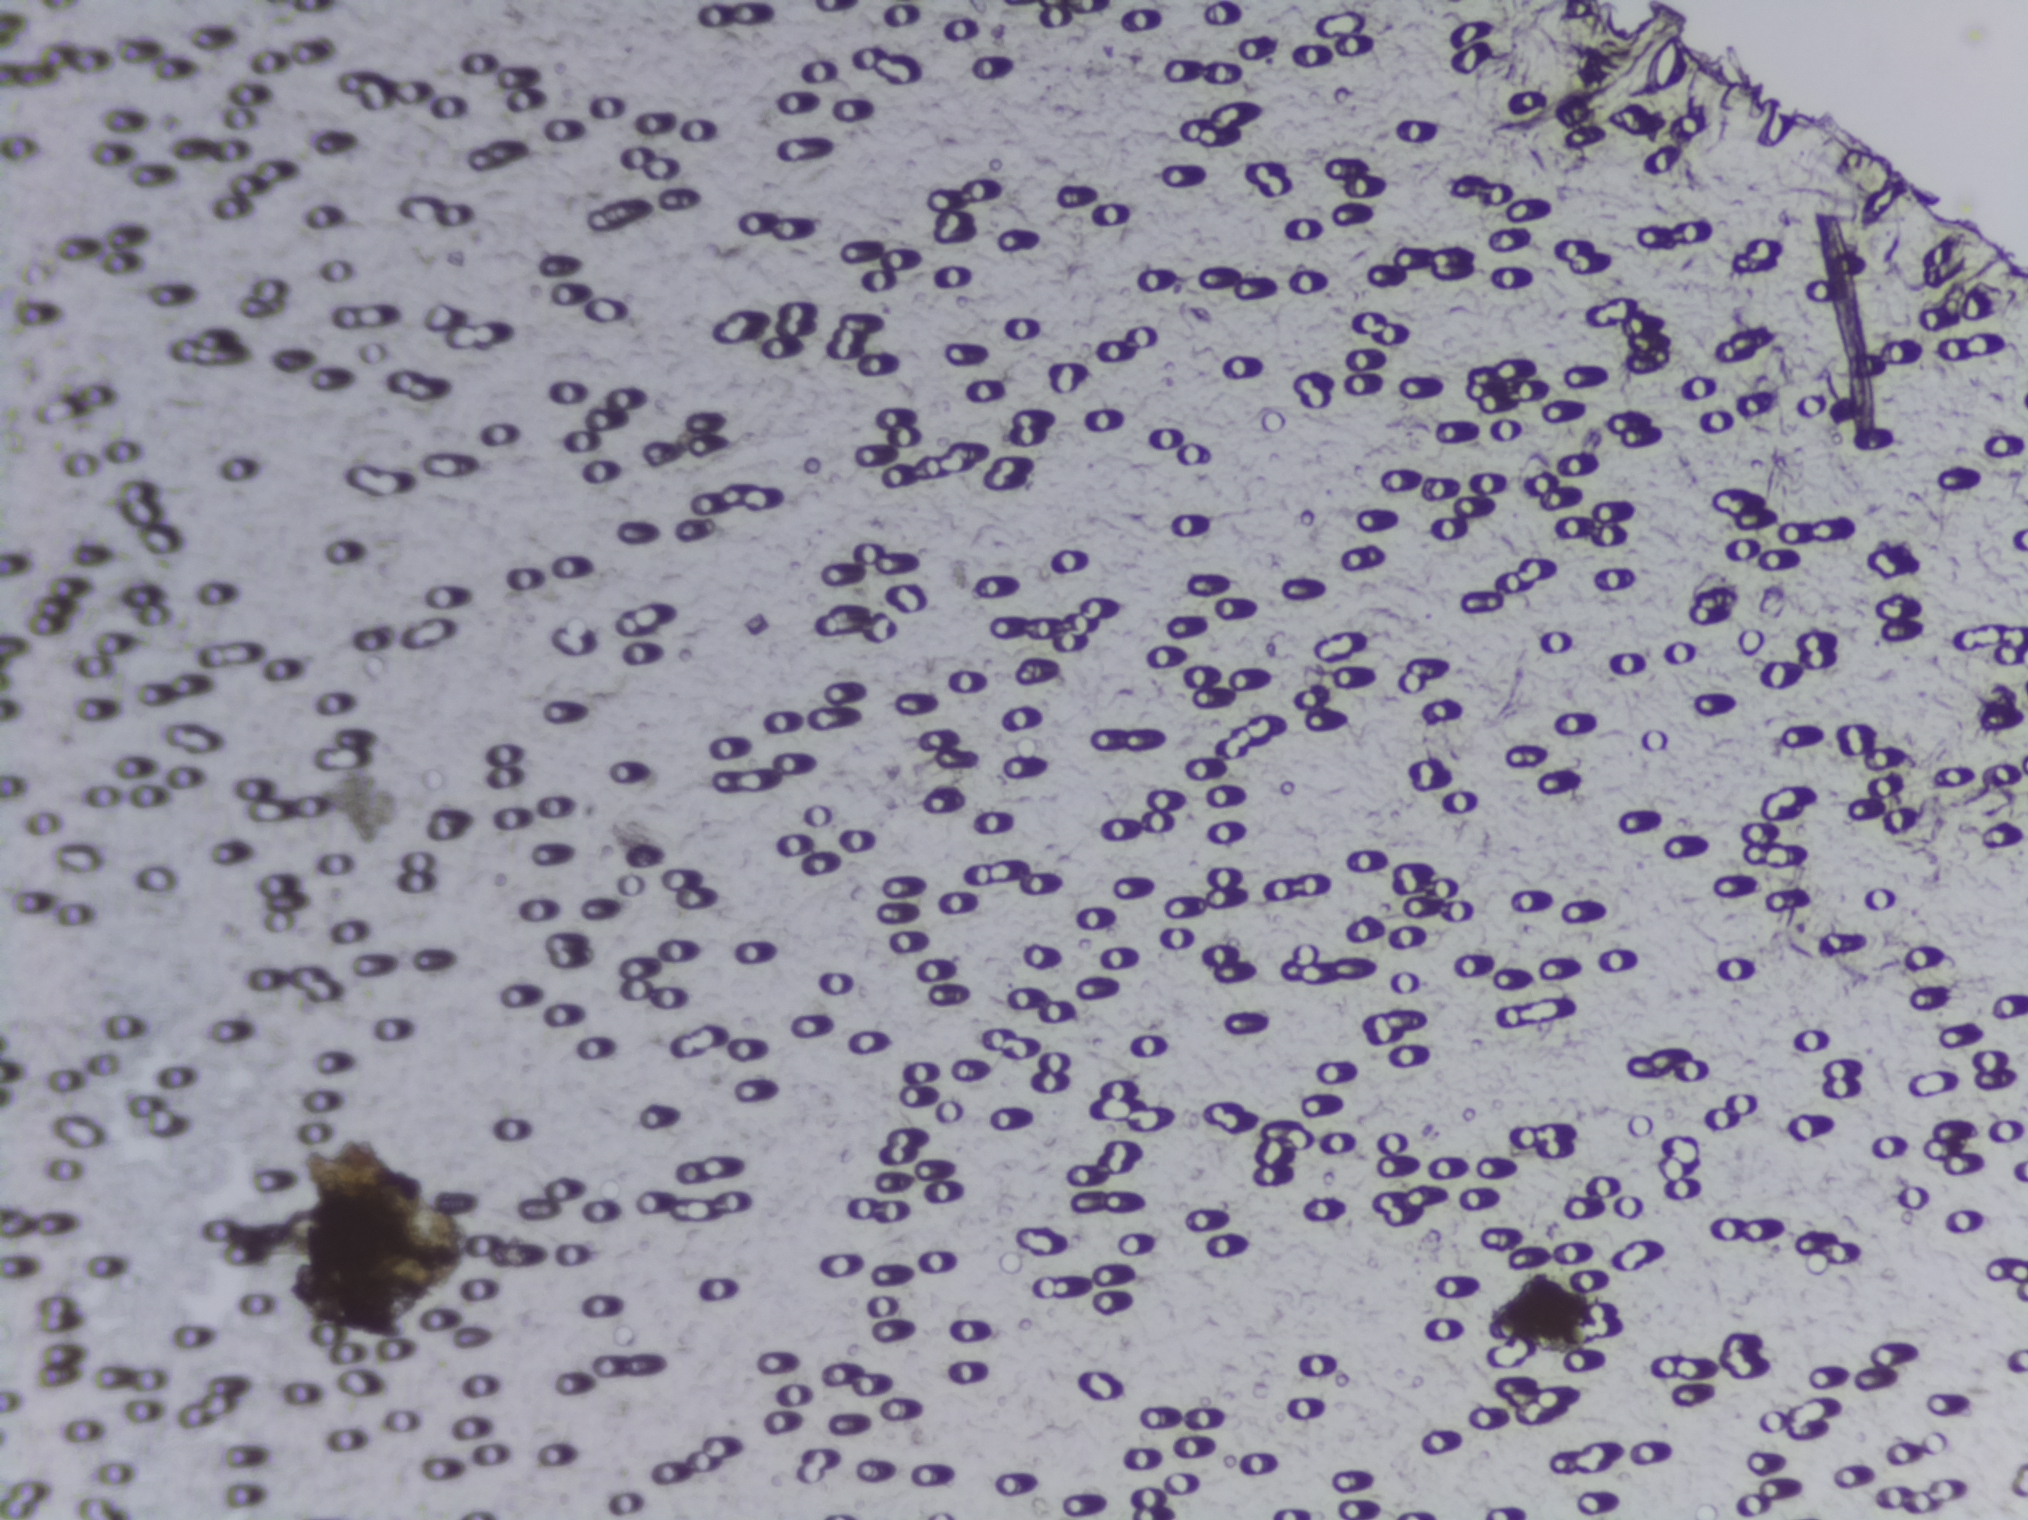
Urine filtration membrane under a 4× objective, photographed by an automated digital microscope.
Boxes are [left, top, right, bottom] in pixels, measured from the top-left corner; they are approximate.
No Schistosoma egg is outlined in this image's expert annotation.